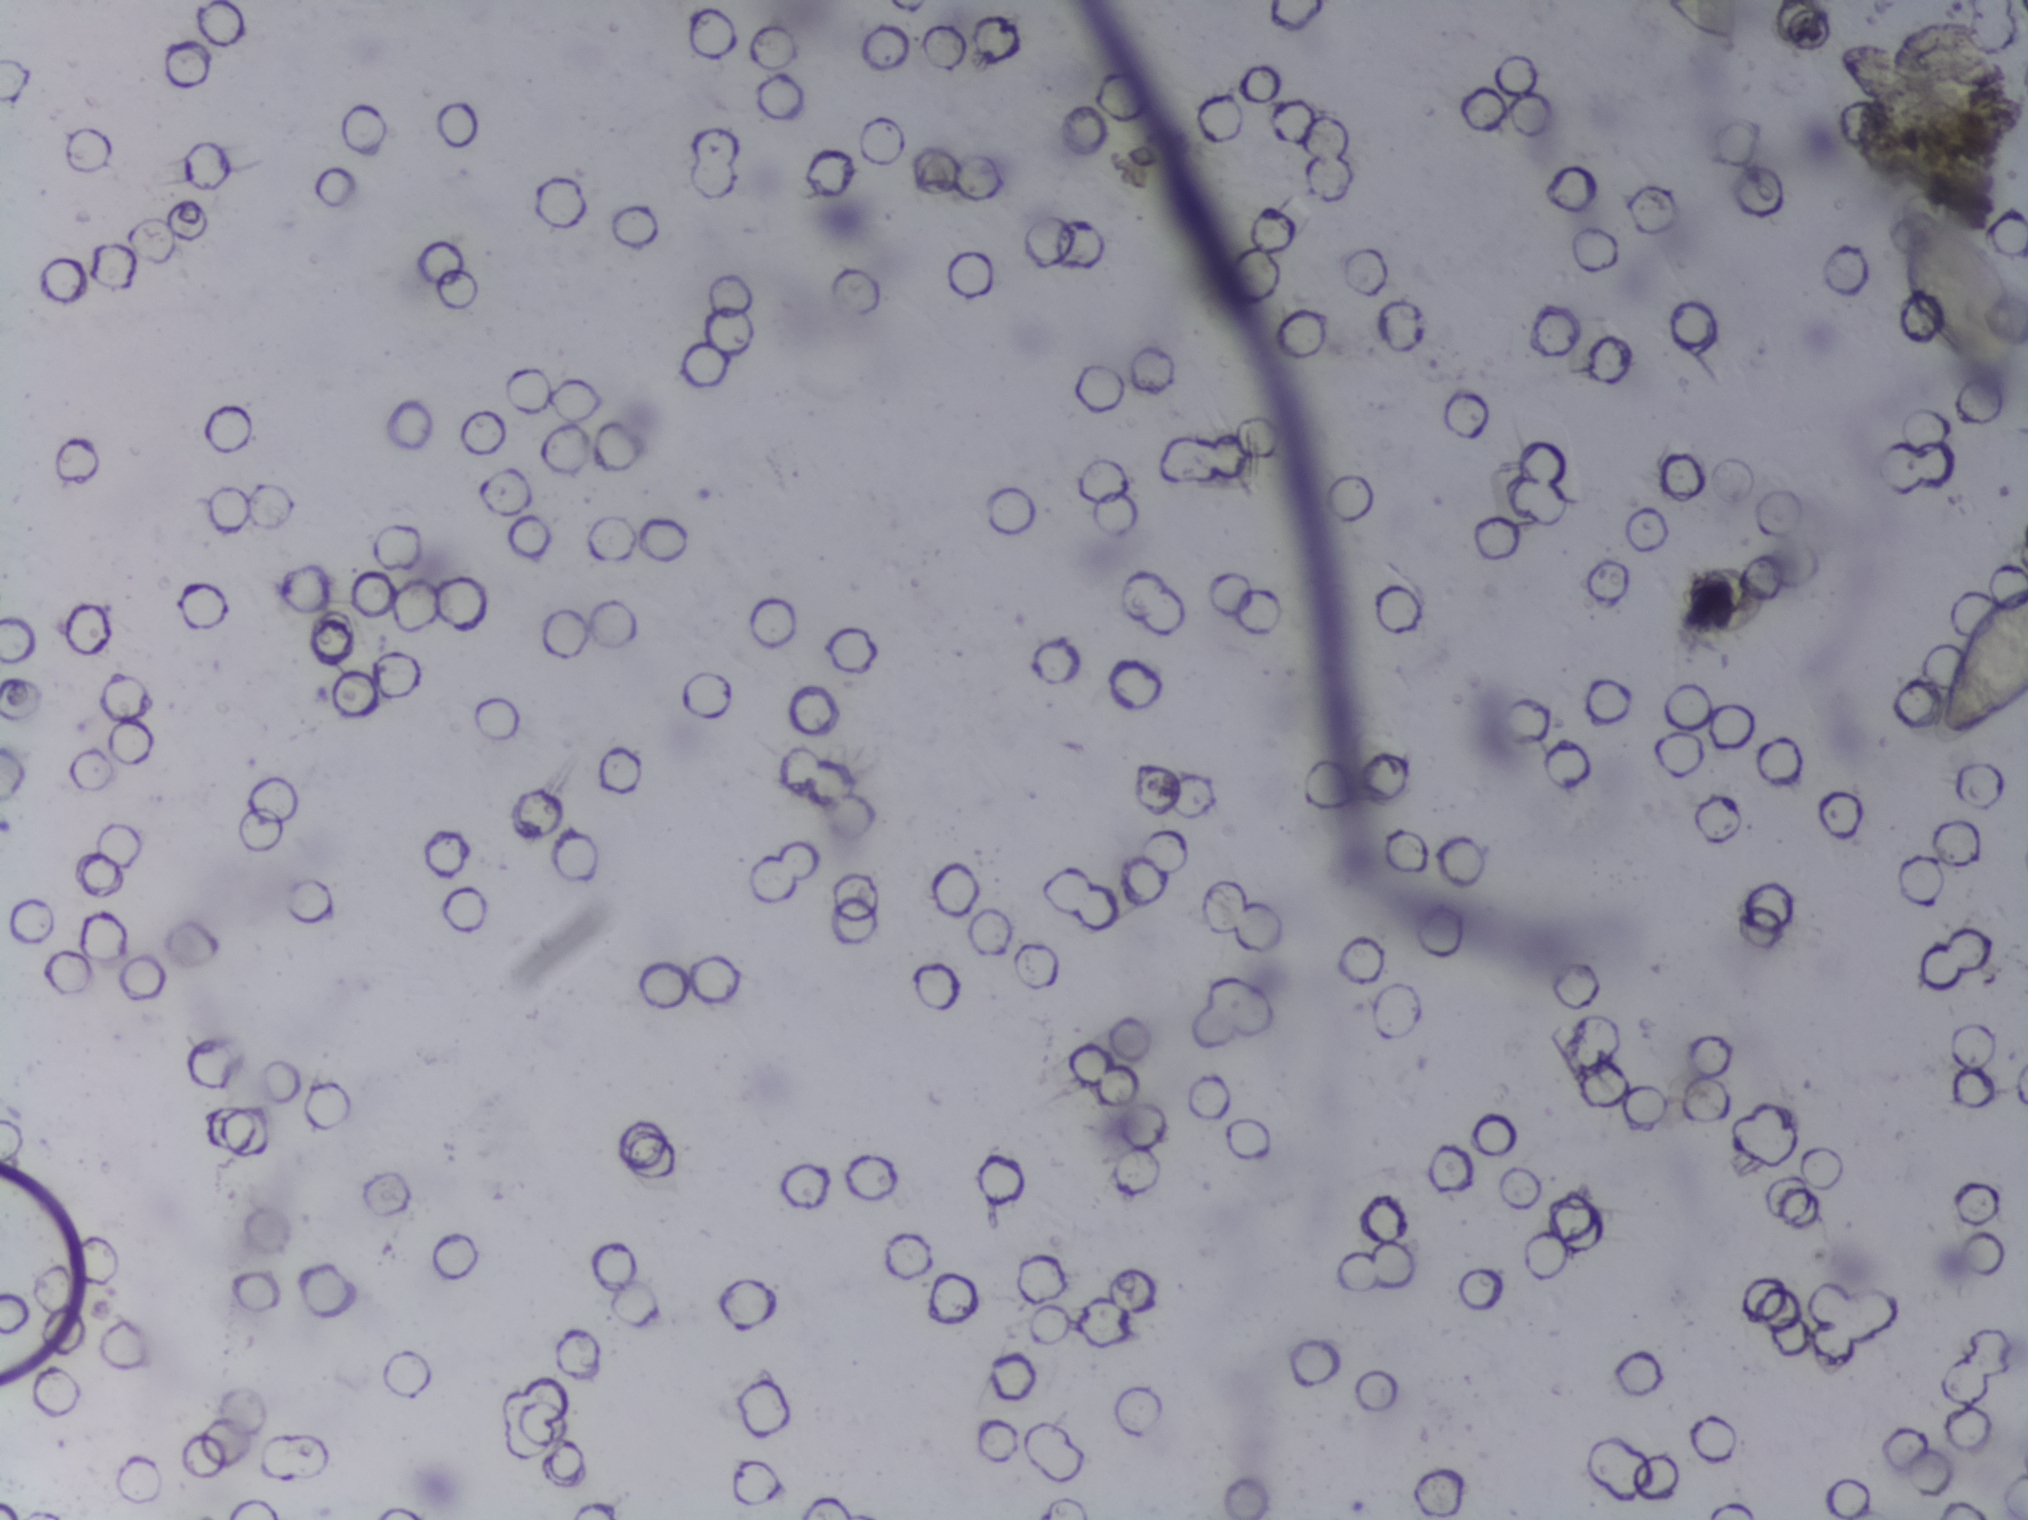
Photograph from an automated digital microscope: urine filter membrane, 4× objective.
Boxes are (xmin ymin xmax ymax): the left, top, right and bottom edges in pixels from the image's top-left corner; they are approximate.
Schistosoma egg areas, outlined: (xmin=1887 ymin=202 xmax=2022 ymax=410); (xmin=1930 ymin=582 xmax=2027 ymax=751) (reaching the right edge of the frame). A single outlined area may contain several eggs.